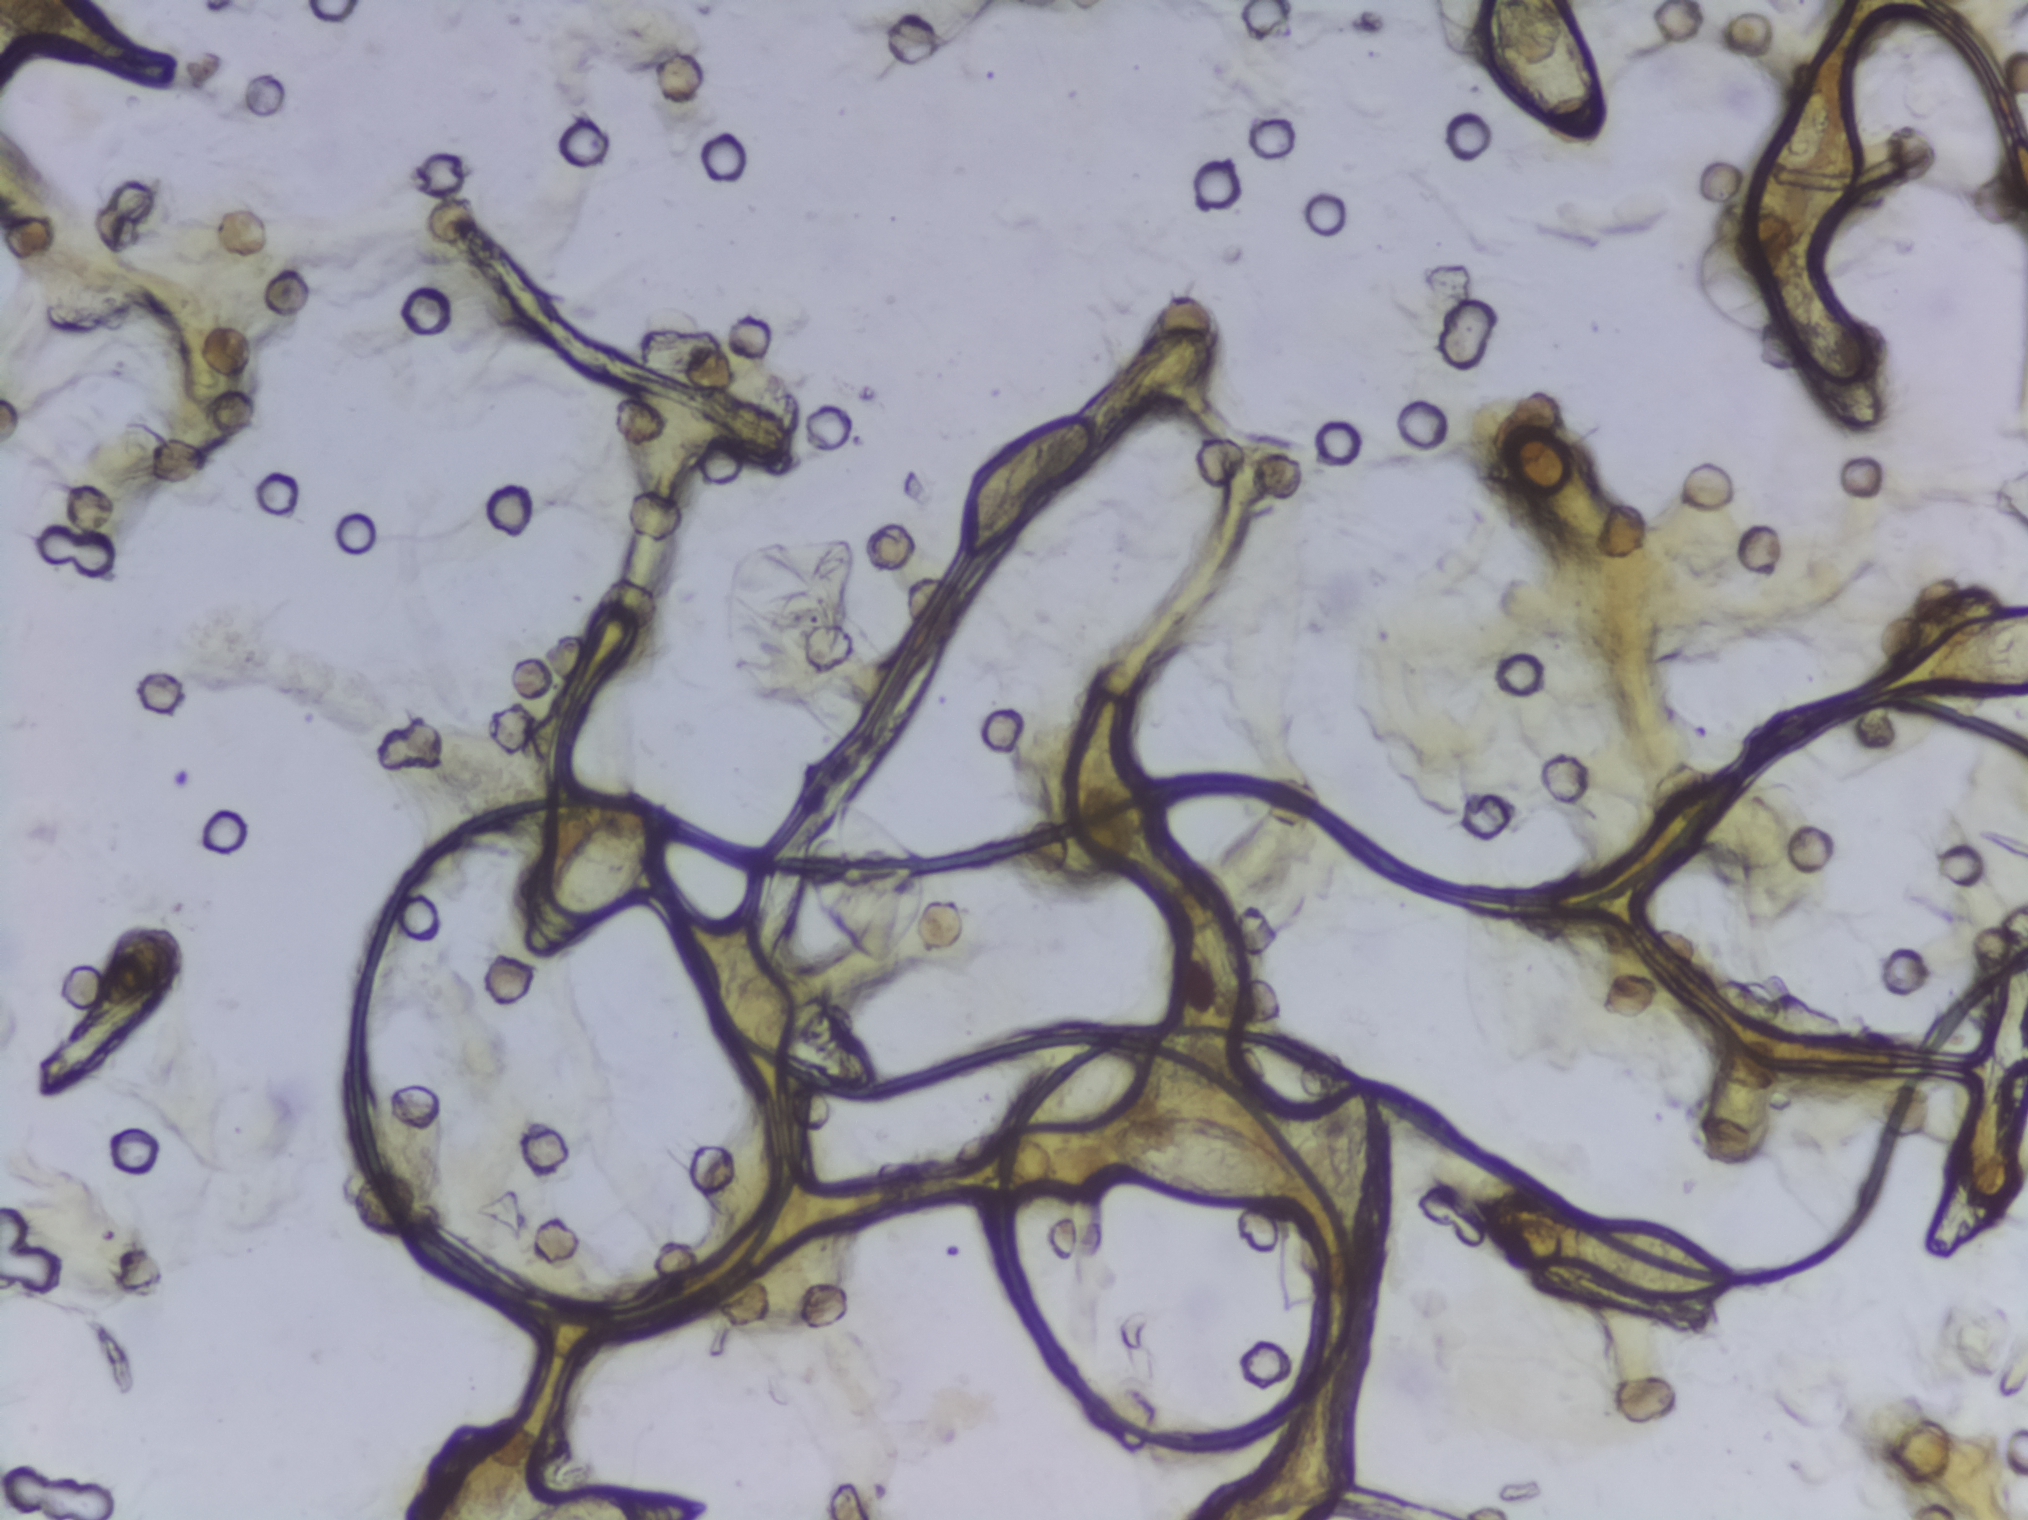
Microscope photograph (4× objective) of a membrane that a urine sample was filtered through. The image covers about 1.5 × 1.1 mm of the membrane.
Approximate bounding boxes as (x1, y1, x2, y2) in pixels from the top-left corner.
Findings: seven areas outlined as Schistosoma eggs. Locations: (518, 792, 664, 959); (527, 1491, 717, 1519) (reaching the bottom edge of the frame); (718, 967, 881, 1098); (1094, 1111, 1308, 1212); (1490, 0, 1606, 148) (reaching the top edge of the frame); (1561, 1215, 1731, 1300); (1921, 609, 2027, 695) (reaching the right edge of the frame). A single outlined area may contain several eggs. Any one outlined egg may, rarely, be S. mansoni rather than S. haematobium.